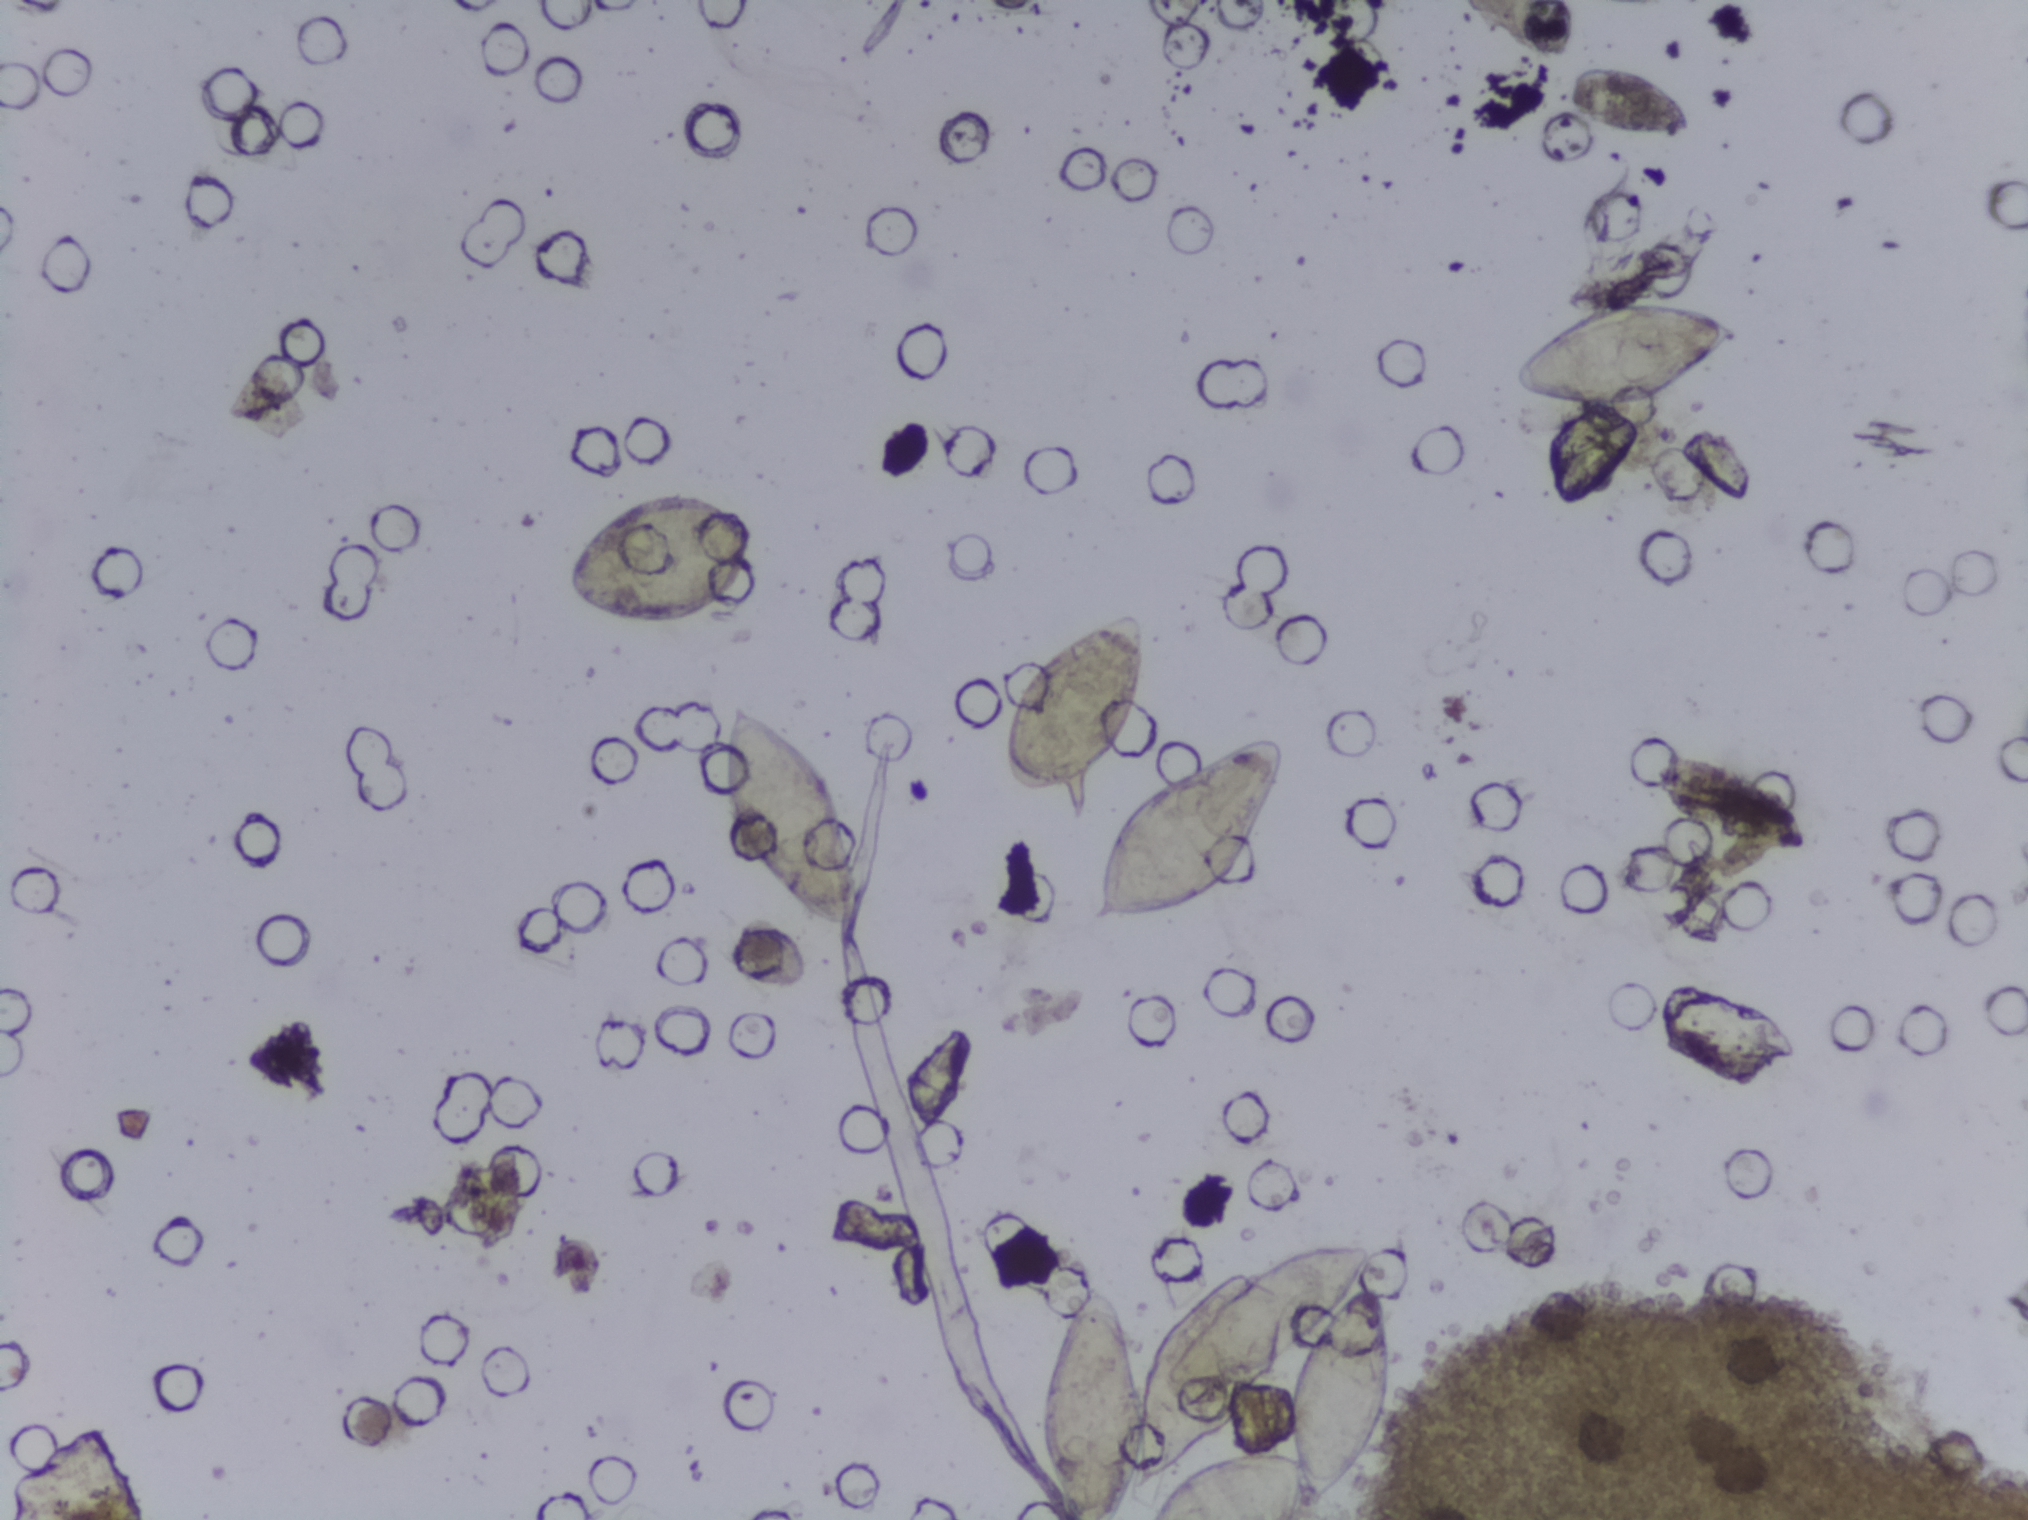
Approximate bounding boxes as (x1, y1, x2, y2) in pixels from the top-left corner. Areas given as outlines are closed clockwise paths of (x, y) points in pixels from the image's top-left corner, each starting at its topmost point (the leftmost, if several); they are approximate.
Schistosoma eggs, outlined areas: box (0, 1418, 160, 1519) (reaching the left and bottom edges of the frame); box (562, 491, 759, 628); box (714, 697, 859, 934); box (999, 614, 1151, 813); outline (1324, 1236), (1356, 1236), (1380, 1250), (1372, 1276), (1381, 1284), (1383, 1322), (1398, 1363), (1395, 1417), (1328, 1516), (1140, 1519), (1159, 1487), (1153, 1485), (1136, 1490), (1126, 1519), (1068, 1519), (1051, 1492), (1041, 1403), (1044, 1346), (1075, 1277), (1103, 1284), (1127, 1303), (1144, 1348), (1160, 1323), (1241, 1262), (1280, 1244) (a cluster of eggs; reaching the bottom edge of the frame); box (1090, 735, 1287, 928); box (1469, 0, 1579, 63) (reaching the top edge of the frame); box (1513, 298, 1738, 412); box (1565, 62, 1695, 139). An outlined area can hold more than one egg.
Microscope photograph (4× objective) of a membrane that a urine sample was filtered through.